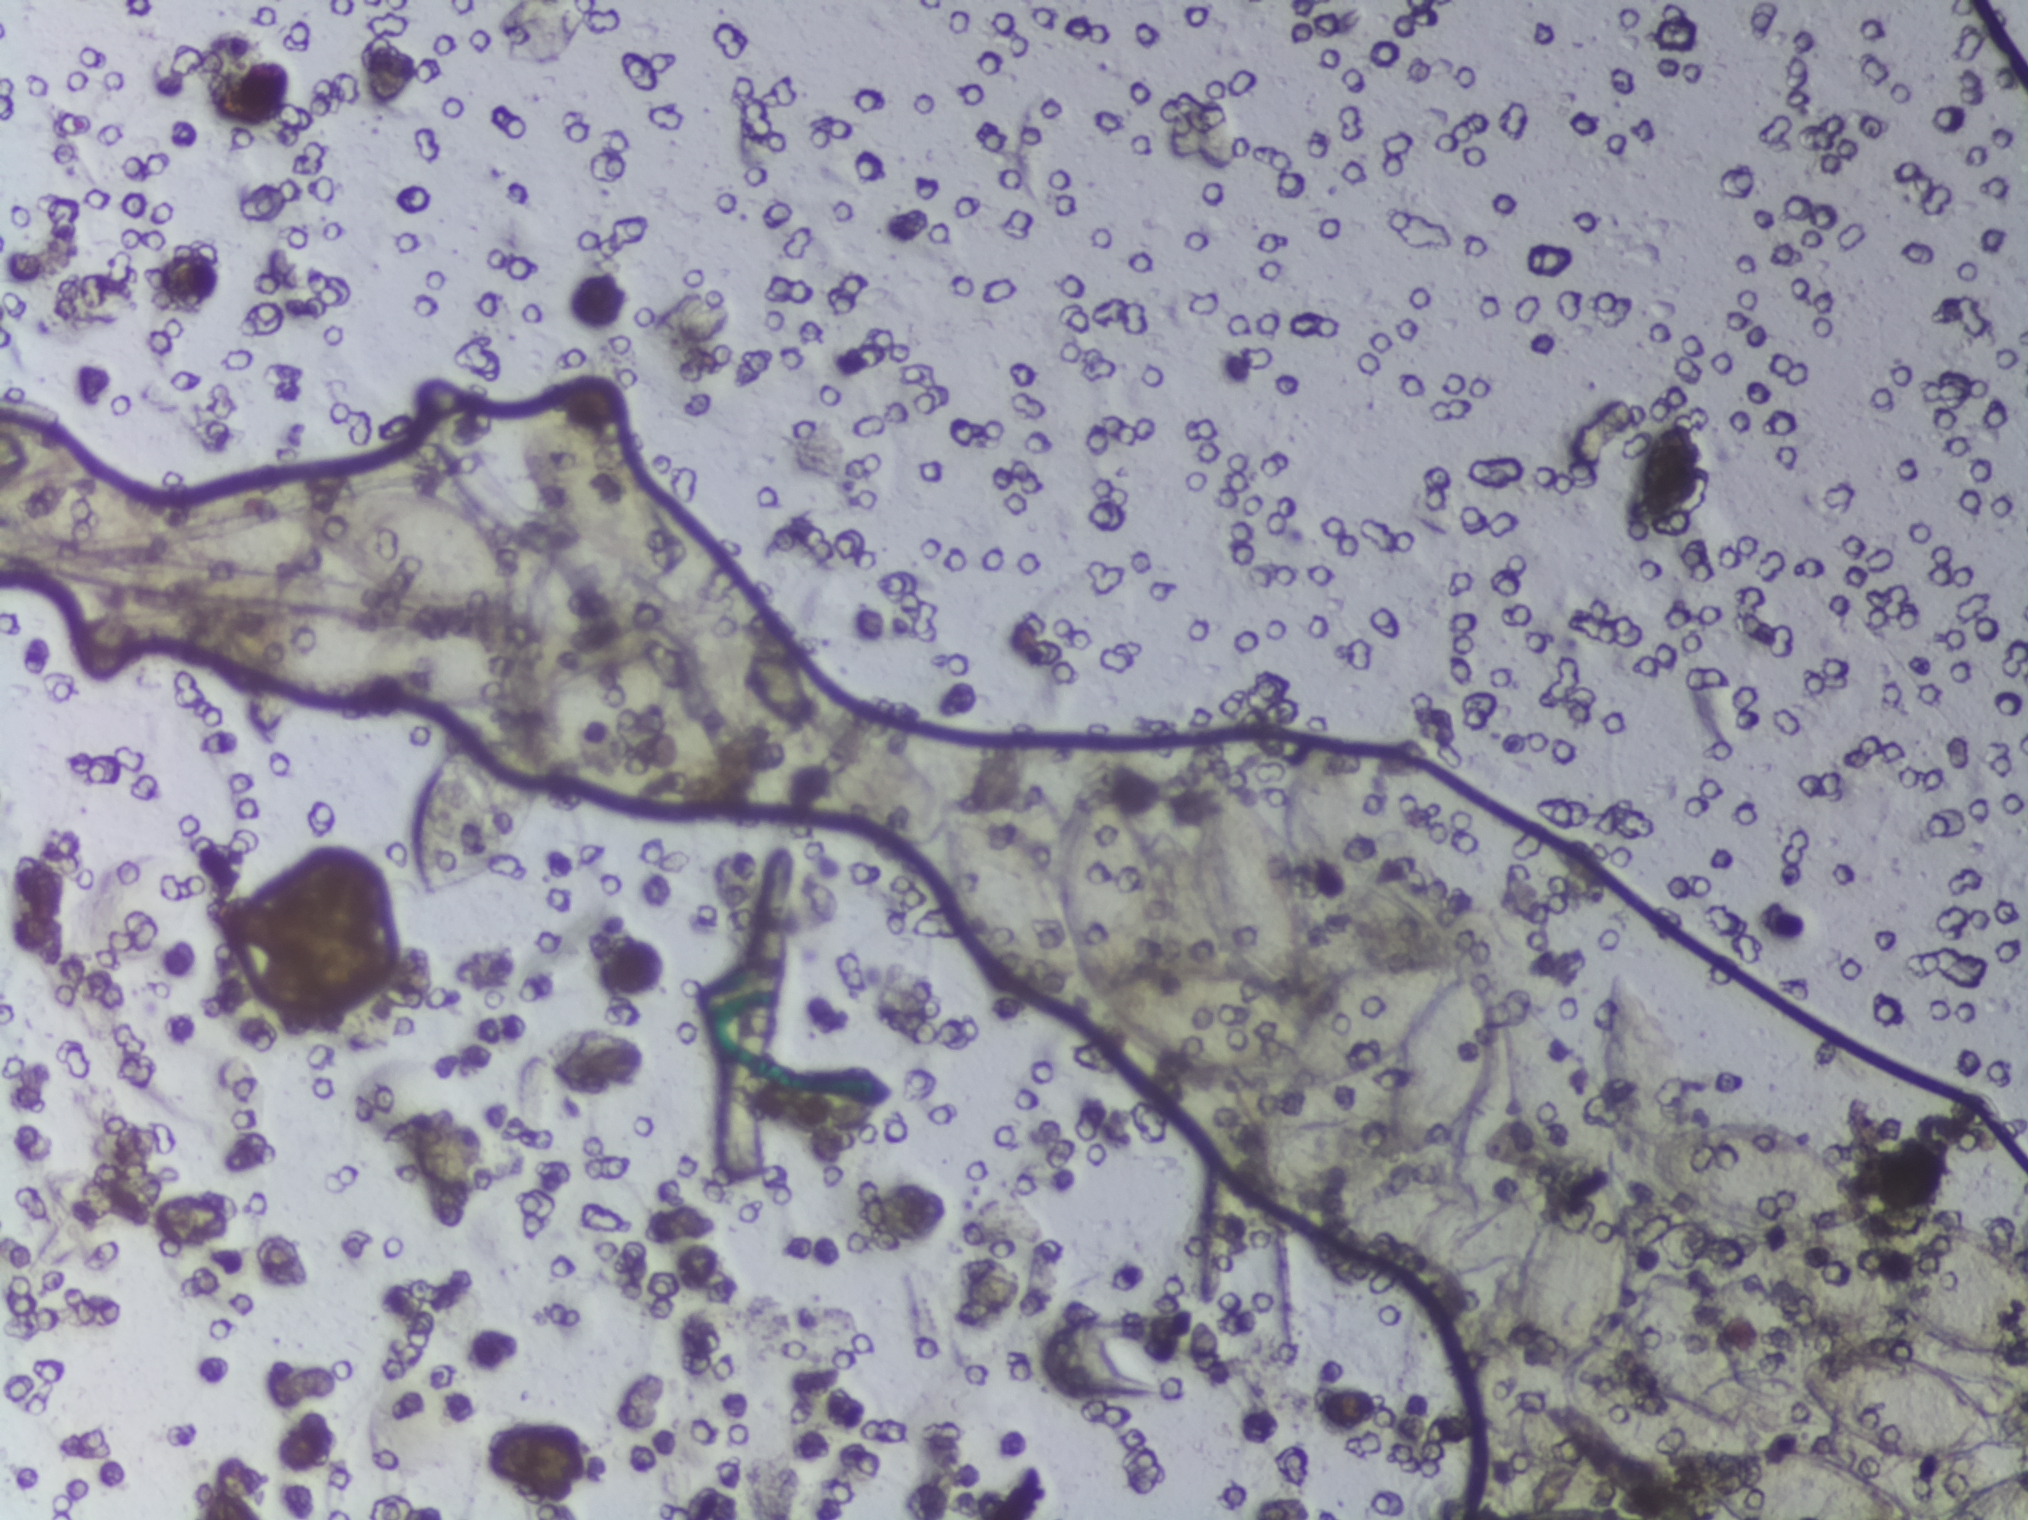
Urine filtration membrane under a 4× objective, photographed by an automated digital microscope.
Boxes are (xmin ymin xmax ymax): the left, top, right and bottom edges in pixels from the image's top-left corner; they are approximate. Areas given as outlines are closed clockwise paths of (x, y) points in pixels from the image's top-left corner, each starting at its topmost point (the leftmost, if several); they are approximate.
Areas outlined as Schistosoma eggs: outline (427, 376), (486, 389), (511, 403), (578, 395), (602, 409), (638, 464), (661, 559), (653, 573), (580, 555), (568, 559), (586, 583), (607, 640), (677, 597), (688, 597), (692, 606), (685, 684), (649, 733), (579, 771), (546, 775), (536, 812), (508, 854), (453, 891), (429, 895), (419, 859), (424, 785), (460, 734), (491, 709), (446, 711), (394, 689), (352, 702), (268, 690), (231, 665), (224, 634), (247, 626), (232, 622), (239, 618), (277, 605), (338, 606), (396, 627), (434, 619), (479, 627), (526, 660), (510, 608), (445, 615), (358, 584), (284, 585), (209, 571), (183, 559), (104, 561), (30, 547), (0, 525), (0, 408), (44, 411), (68, 423), (93, 448), (94, 466), (160, 492), (171, 505), (245, 497), (299, 515), (333, 491), (373, 486), (439, 490), (468, 500), (425, 412), (421, 382) (a cluster of eggs; reaching the left edge of the frame); outline (1318, 730), (1349, 742), (1361, 763), (1365, 859), (1353, 909), (1306, 938), (1301, 996), (1328, 962), (1352, 952), (1441, 941), (1454, 953), (1476, 953), (1488, 981), (1497, 979), (1533, 1002), (1594, 1053), (1595, 995), (1603, 980), (1615, 964), (1645, 967), (1688, 1027), (1682, 1132), (1762, 1118), (1813, 1135), (1880, 1205), (1956, 1219), (2016, 1246), (2027, 1263), (2027, 1360), (1991, 1362), (1943, 1345), (1903, 1315), (1858, 1221), (1823, 1233), (1778, 1233), (1711, 1214), (1646, 1174), (1642, 1141), (1614, 1122), (1614, 1190), (1631, 1237), (1623, 1310), (1644, 1271), (1682, 1267), (1695, 1274), (1731, 1321), (1752, 1392), (1746, 1421), (1761, 1443), (1800, 1445), (1882, 1477), (1908, 1500), (1912, 1519), (1743, 1519), (1686, 1481), (1662, 1481), (1615, 1462), (1578, 1427), (1566, 1403), (1571, 1386), (1592, 1378), (1637, 1378), (1626, 1351), (1624, 1311), (1601, 1348), (1569, 1374), (1546, 1372), (1519, 1342), (1514, 1299), (1522, 1246), (1553, 1201), (1516, 1153), (1495, 1048), (1492, 1081), (1459, 1135), (1444, 1151), (1403, 1163), (1386, 1132), (1388, 1062), (1322, 1098), (1290, 1101), (1267, 1075), (1197, 1073), (1147, 1054), (1094, 997), (1077, 955), (1076, 990), (1066, 1003), (1053, 1004), (1000, 983), (964, 939), (943, 875), (943, 808), (966, 807), (1015, 829), (1064, 873), (1077, 810), (1090, 784), (1102, 777), (1116, 781), (1133, 802), (1169, 886), (1171, 946), (1162, 966), (1229, 974), (1212, 954), (1195, 892), (1195, 796), (1202, 772), (1209, 763), (1229, 770), (1274, 809), (1275, 802), (1281, 817), (1277, 792), (1295, 749) (a cluster of eggs; reaching the right and bottom edges of the frame); box (xmin=1798 ymin=1348 xmax=2001 ymax=1461); box (xmin=1939 ymin=1461 xmax=2027 ymax=1519) (reaching the right and bottom edges of the frame). Marked pixels, not the boxes and the outlines around them: about 13% of the image. A single outlined area may contain several eggs.